Photograph from an automated digital microscope: urine filter membrane, 4× objective.
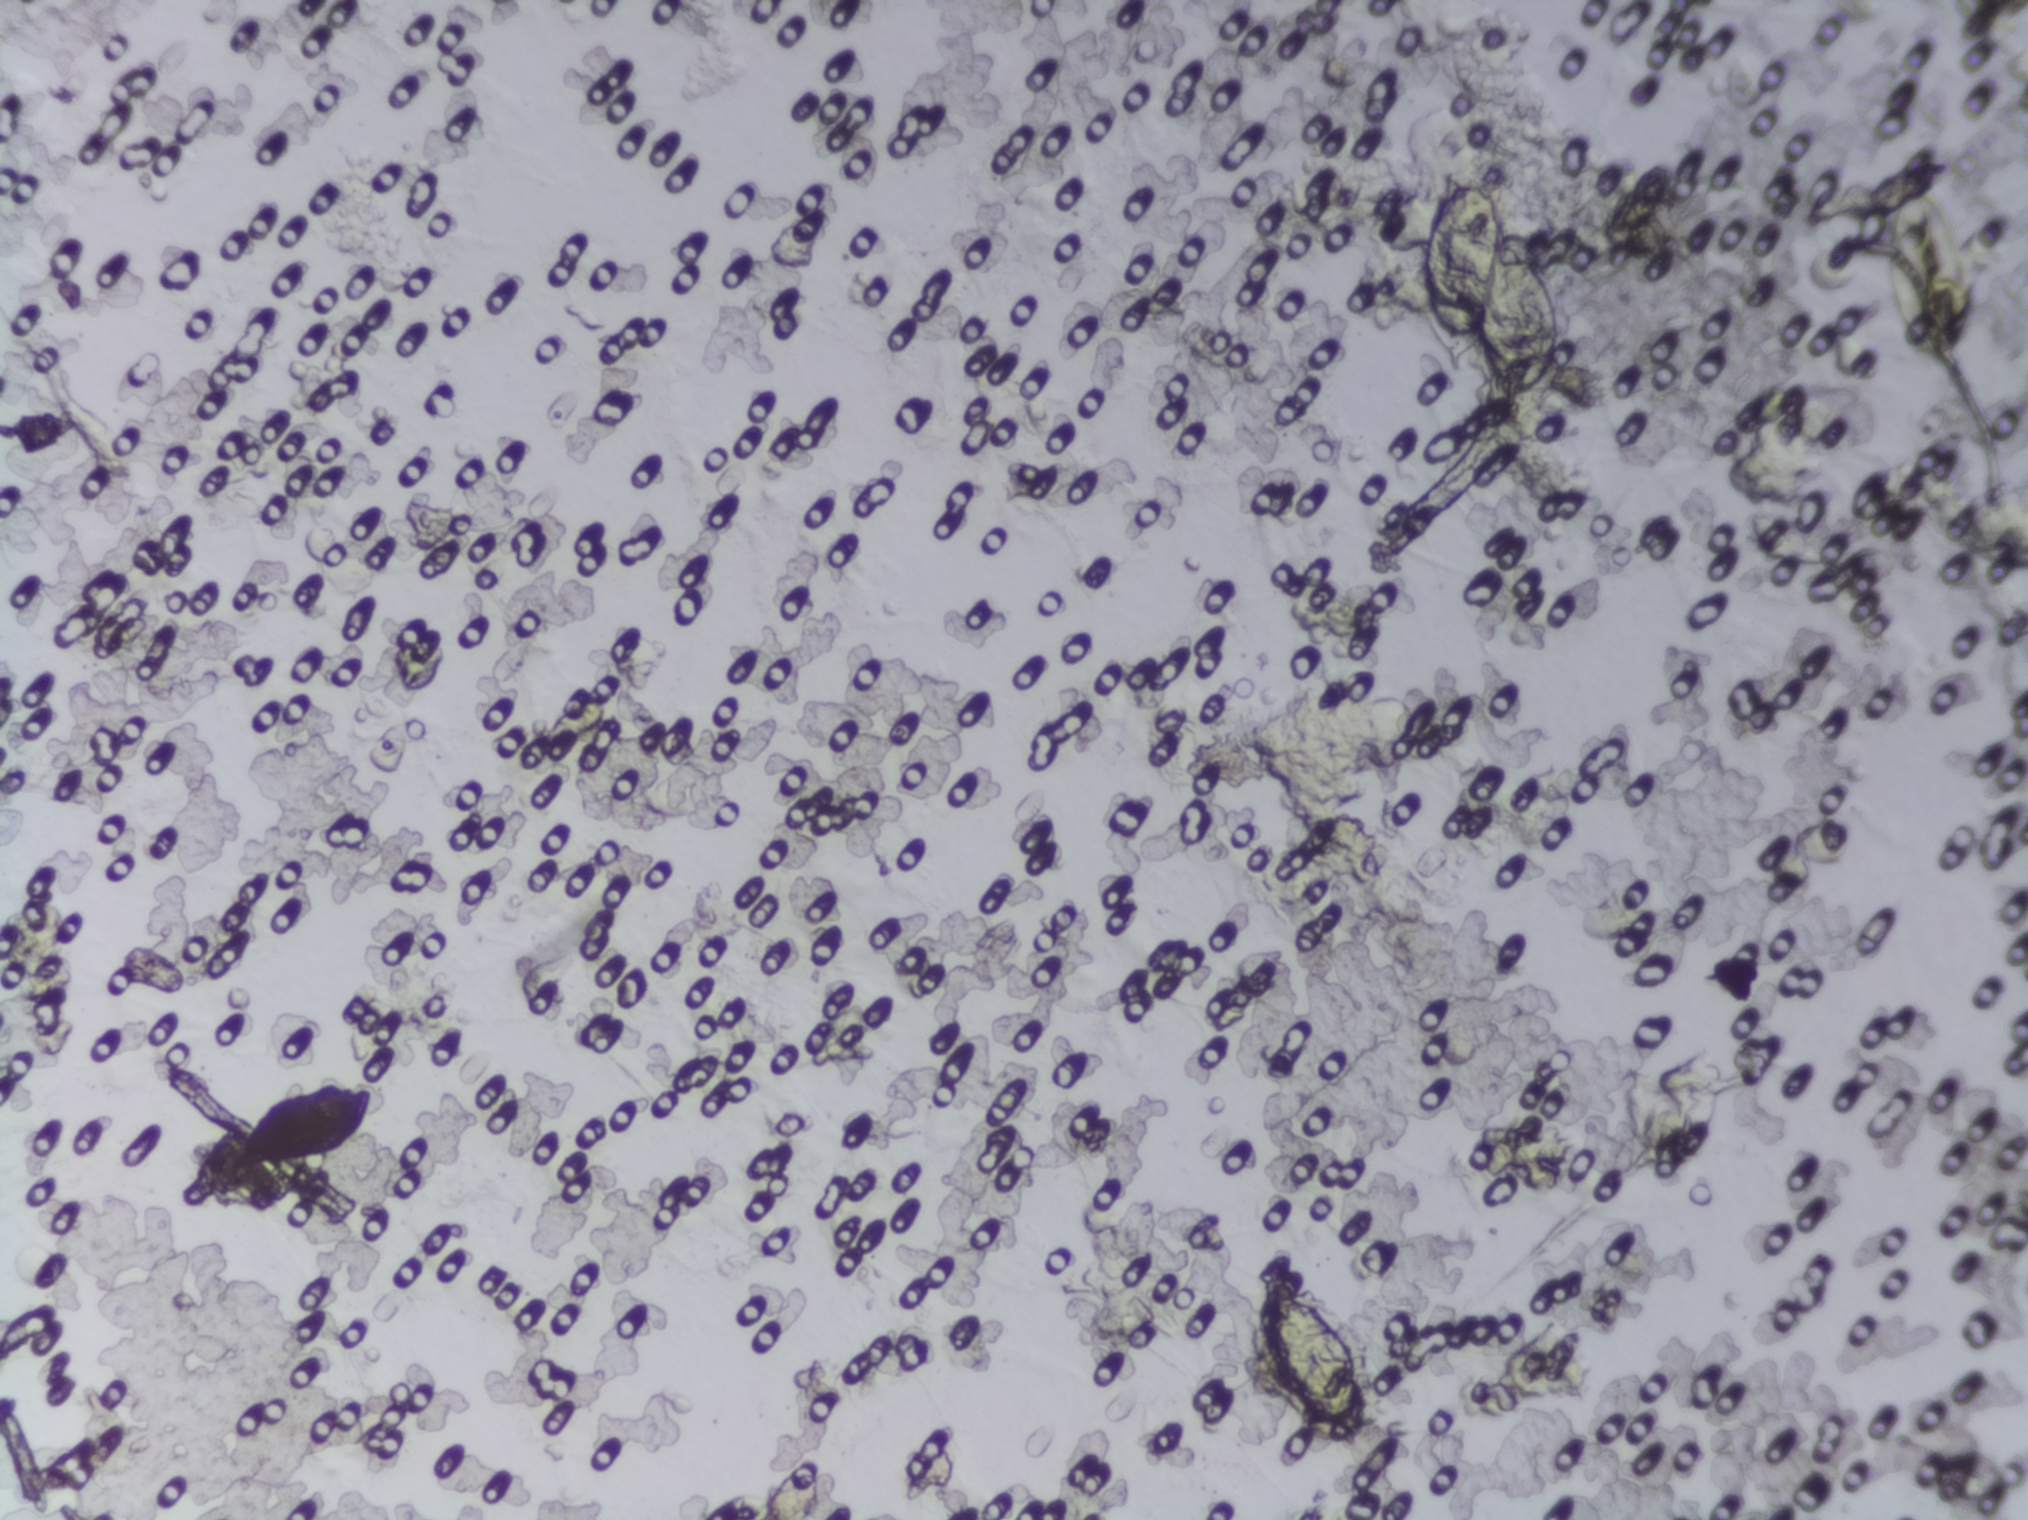
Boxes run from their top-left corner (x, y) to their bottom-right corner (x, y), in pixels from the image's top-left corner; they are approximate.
The expert annotation outlines Schistosoma eggs at (229, 1079) to (382, 1172); (1242, 1259) to (1381, 1462); (1414, 172) to (1566, 408); (1883, 169) to (1981, 376) (left to right). An outlined area can hold more than one egg.